Photograph from an automated digital microscope: urine filter membrane, 4× objective. Field of view: about 1.5 mm wide and 1.1 mm high.
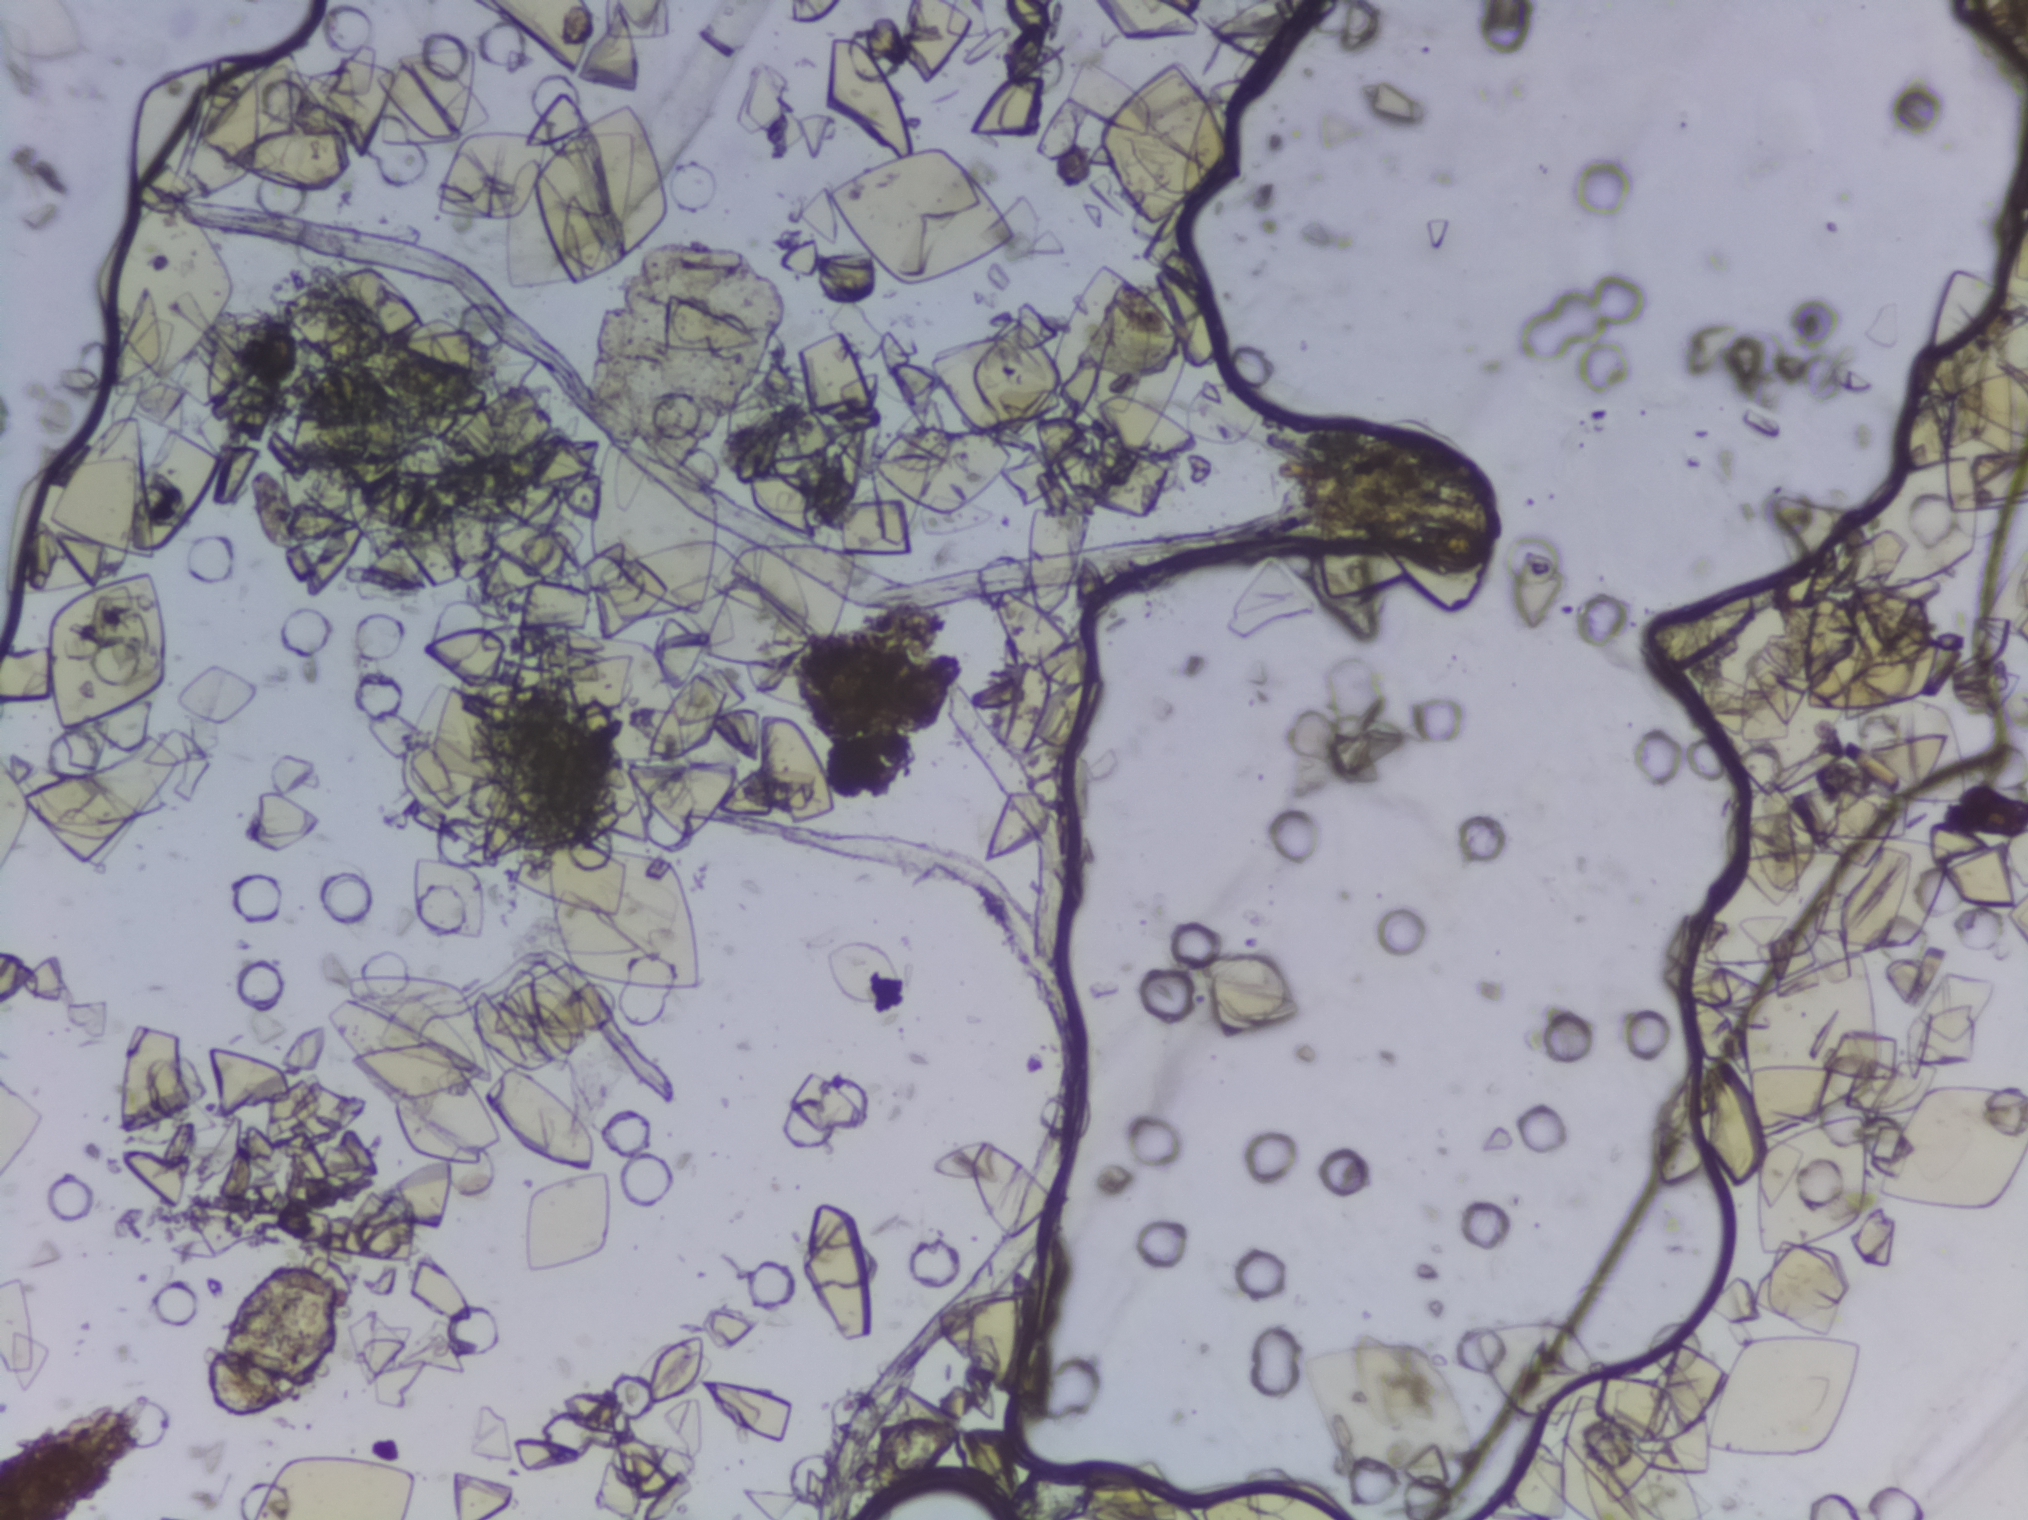
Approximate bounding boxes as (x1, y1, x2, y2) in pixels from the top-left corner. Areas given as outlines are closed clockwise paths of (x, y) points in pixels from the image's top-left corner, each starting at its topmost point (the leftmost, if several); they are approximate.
No area of this image was outlined as a Schistosoma egg.